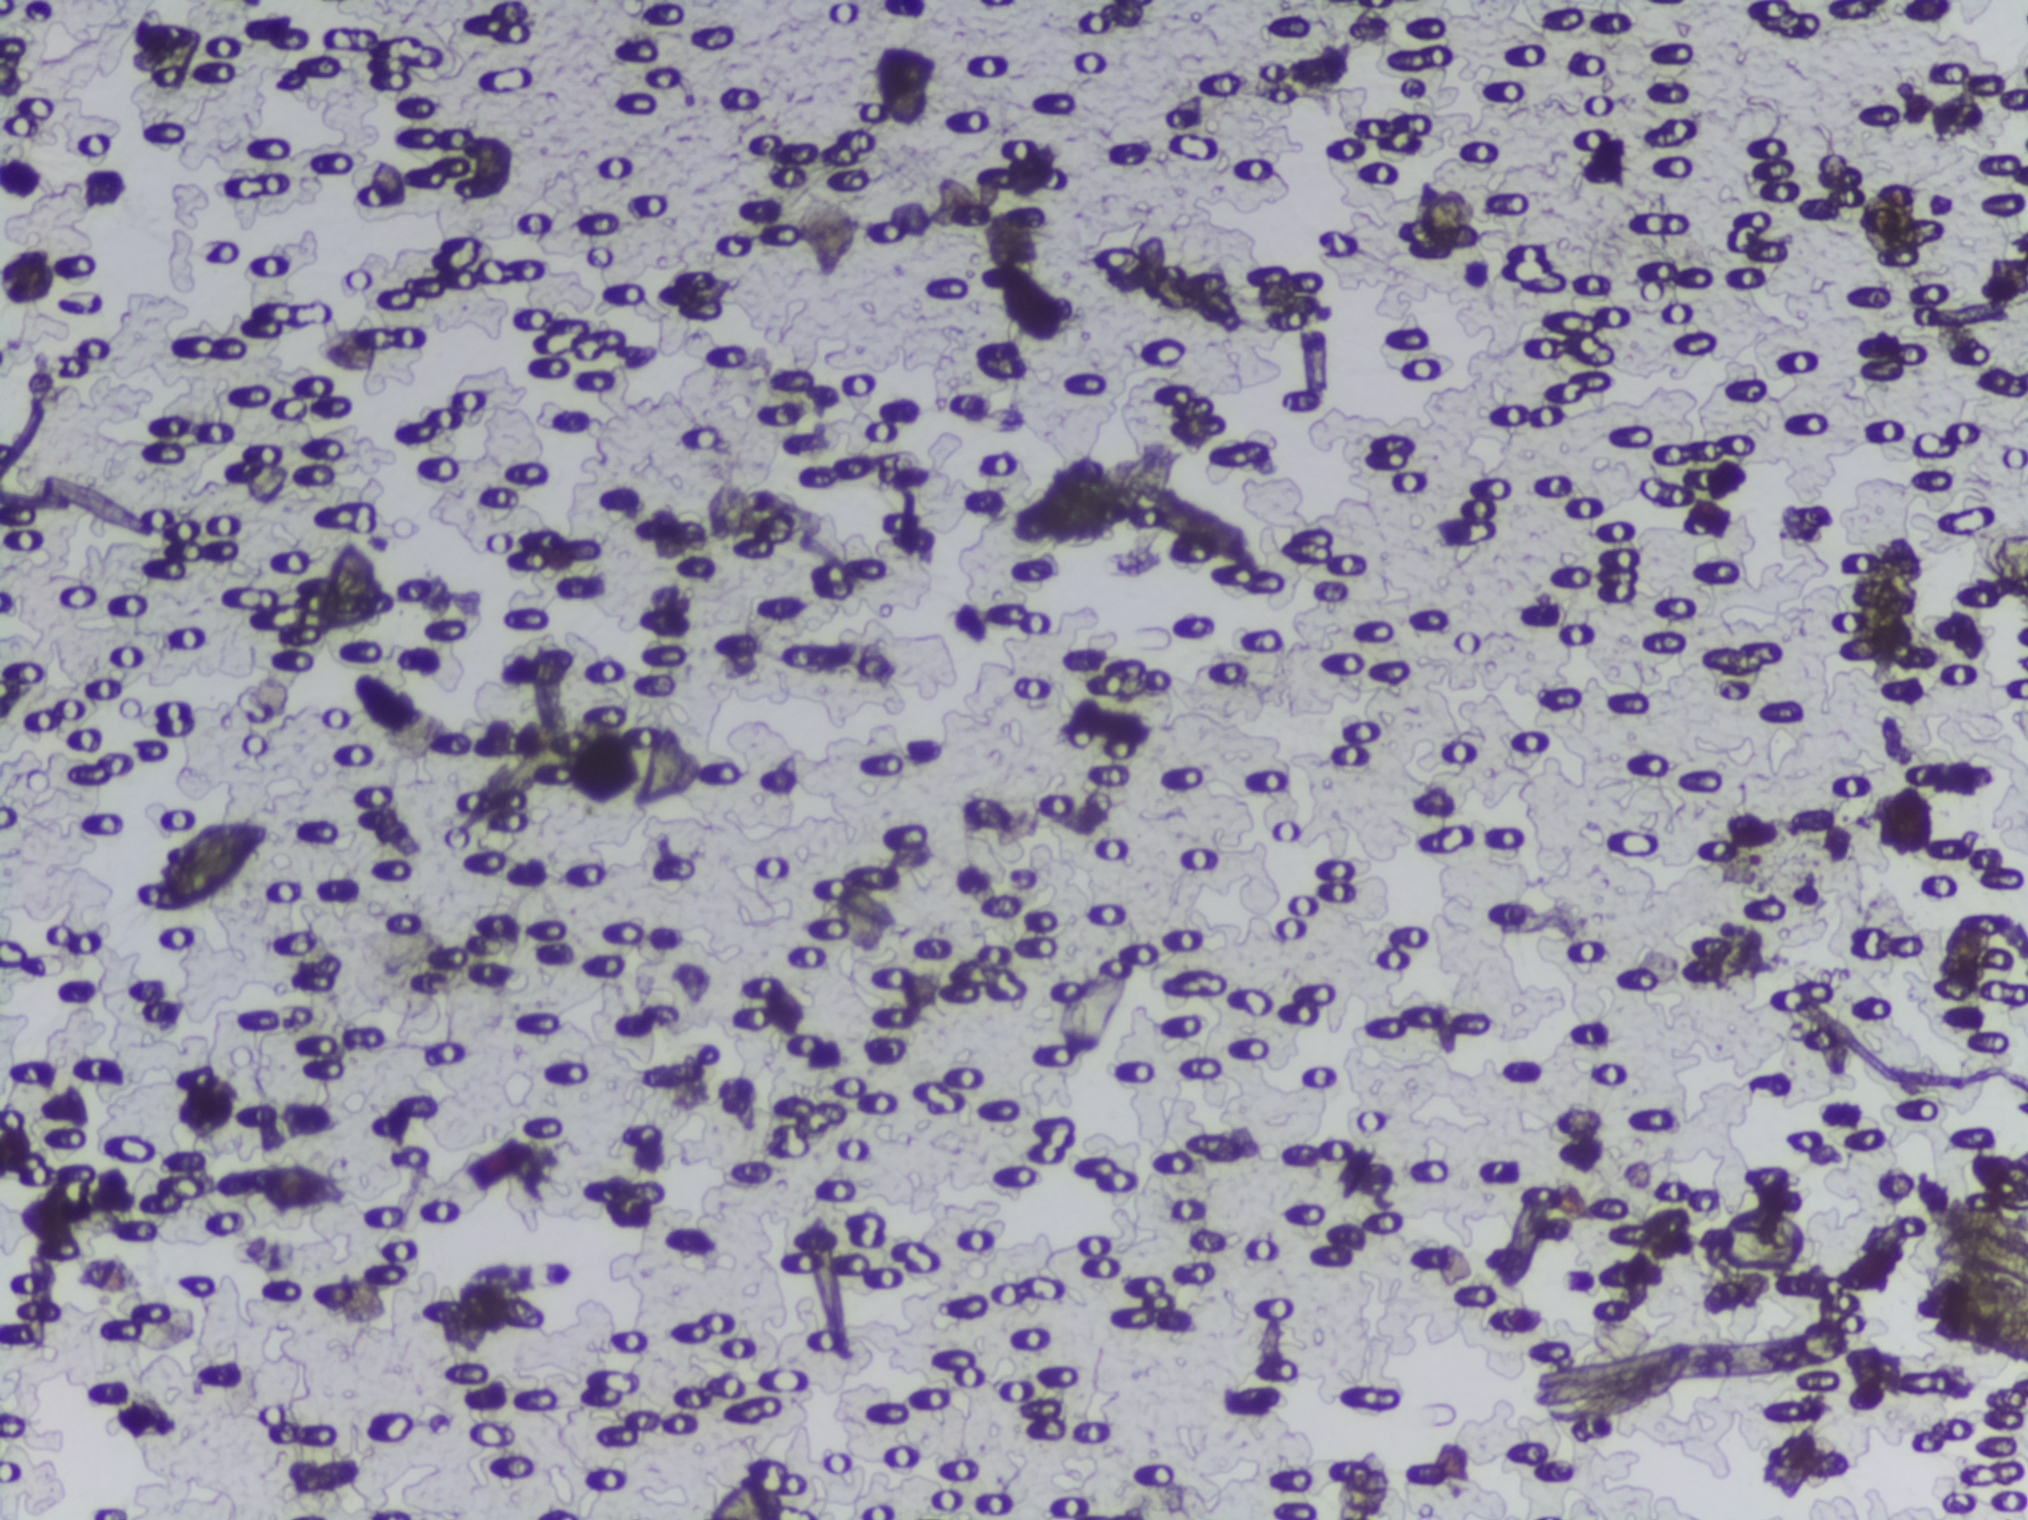
One field of view of a urine filter membrane, 4× objective, 2028 × 1520 pixels.
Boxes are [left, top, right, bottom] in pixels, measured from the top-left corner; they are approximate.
The expert annotation outlines no Schistosoma egg in this image.